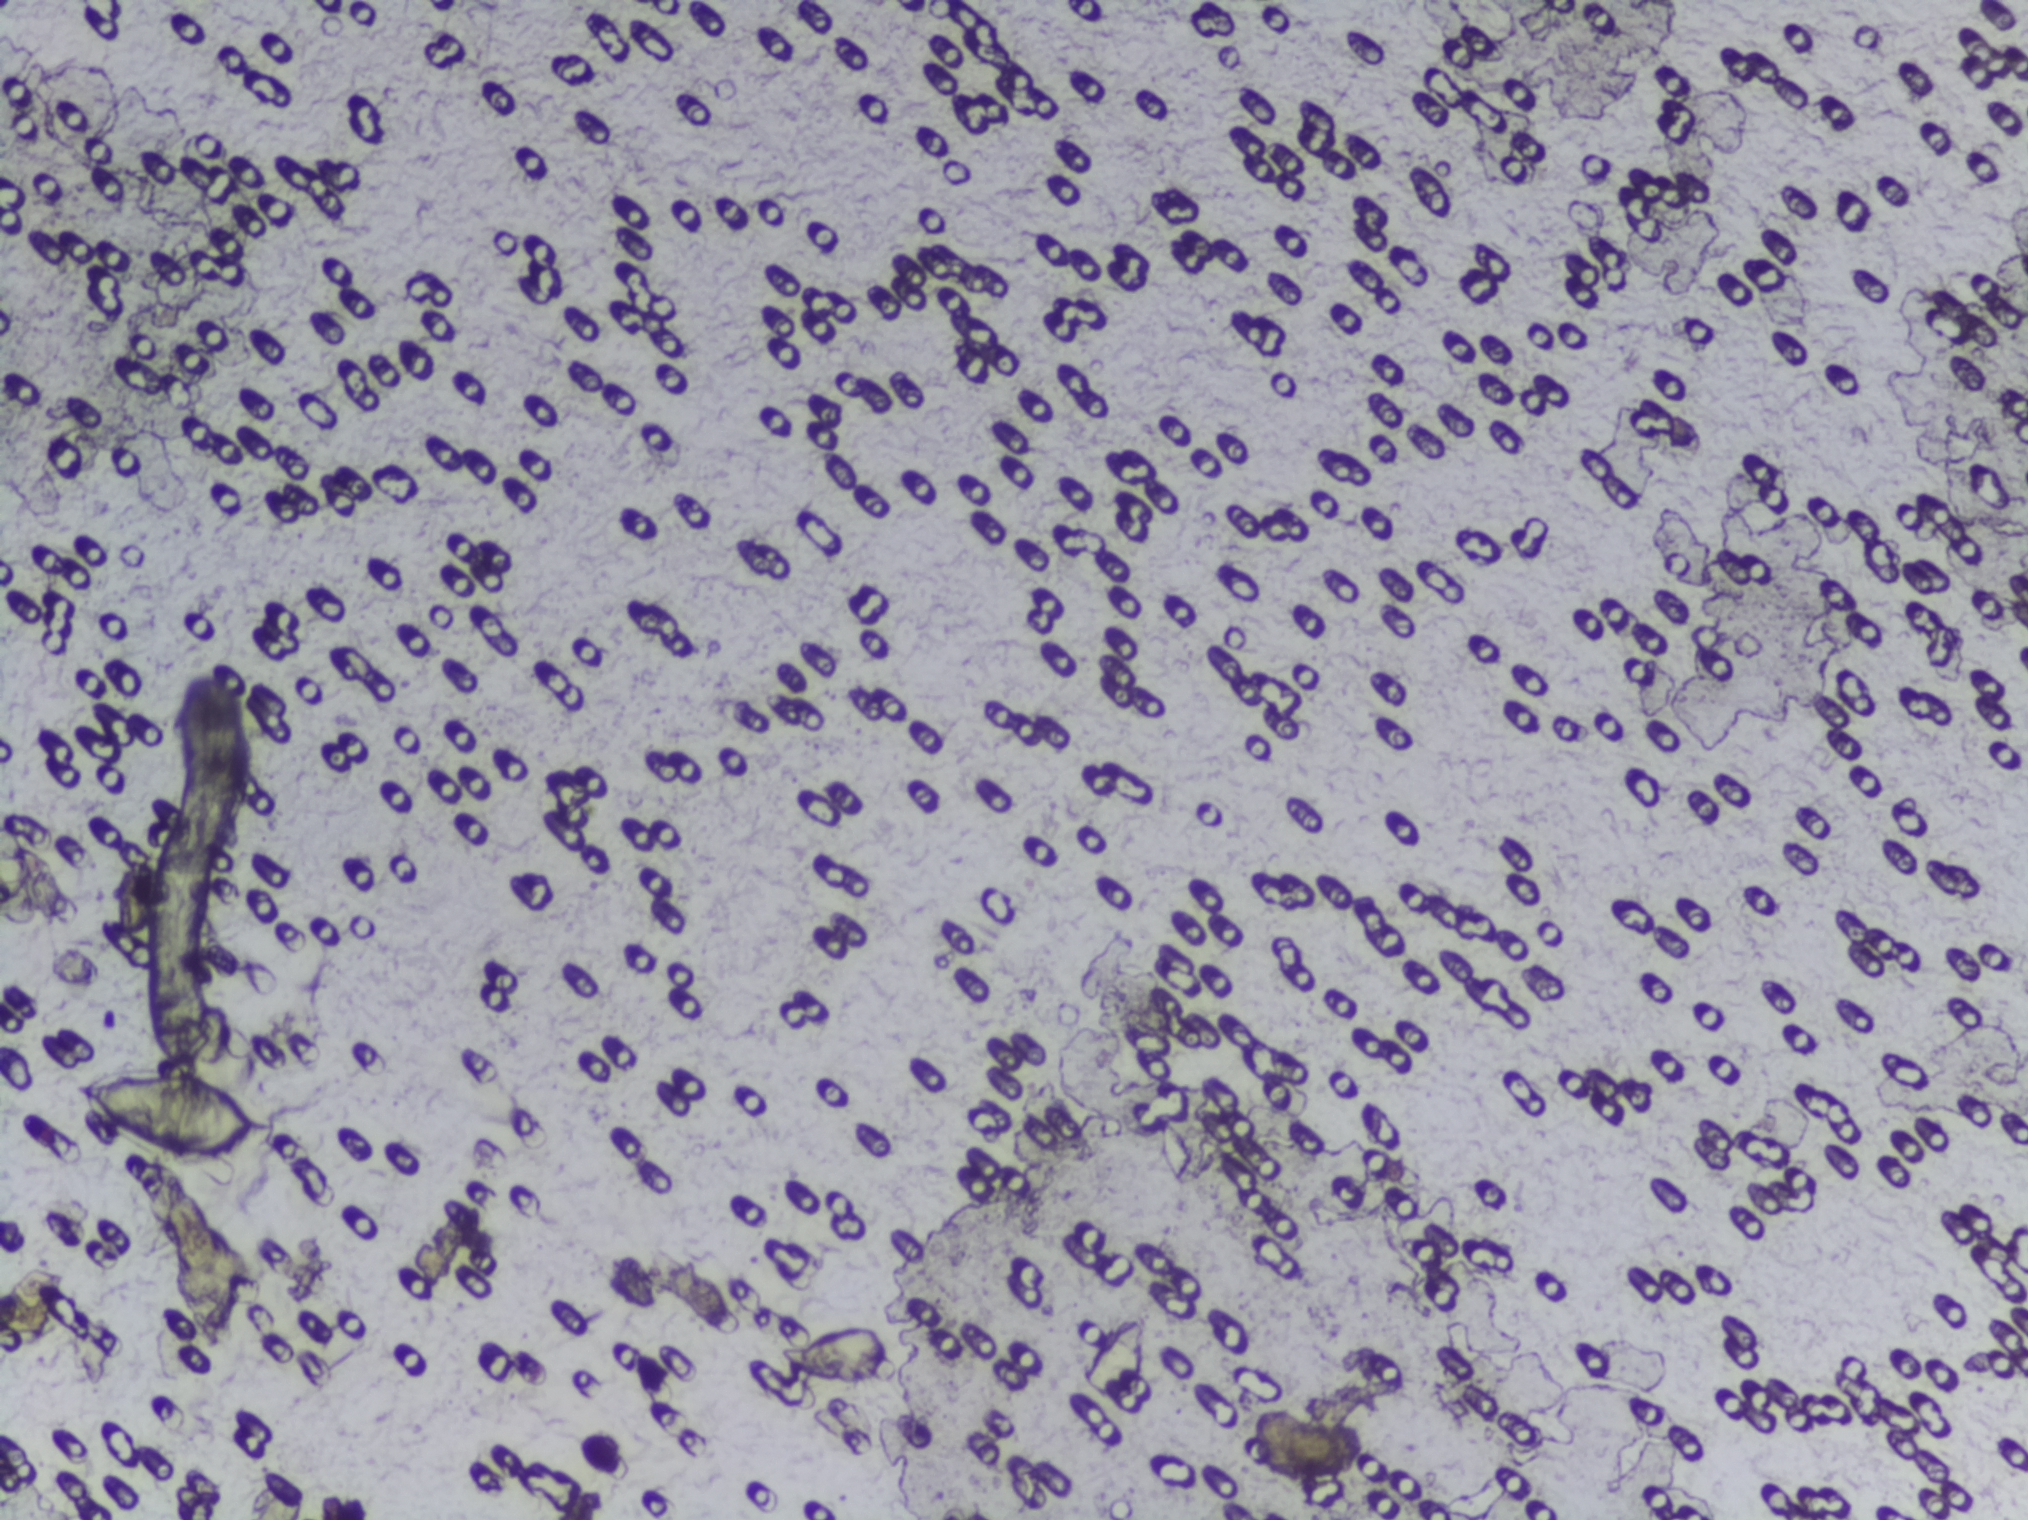
Urine filter membrane photographed through a 4× microscope objective.
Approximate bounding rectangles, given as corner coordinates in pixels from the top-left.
Areas outlined as Schistosoma eggs: (x1=75, y1=1063, x2=283, y2=1170). A single outlined area may contain several eggs.